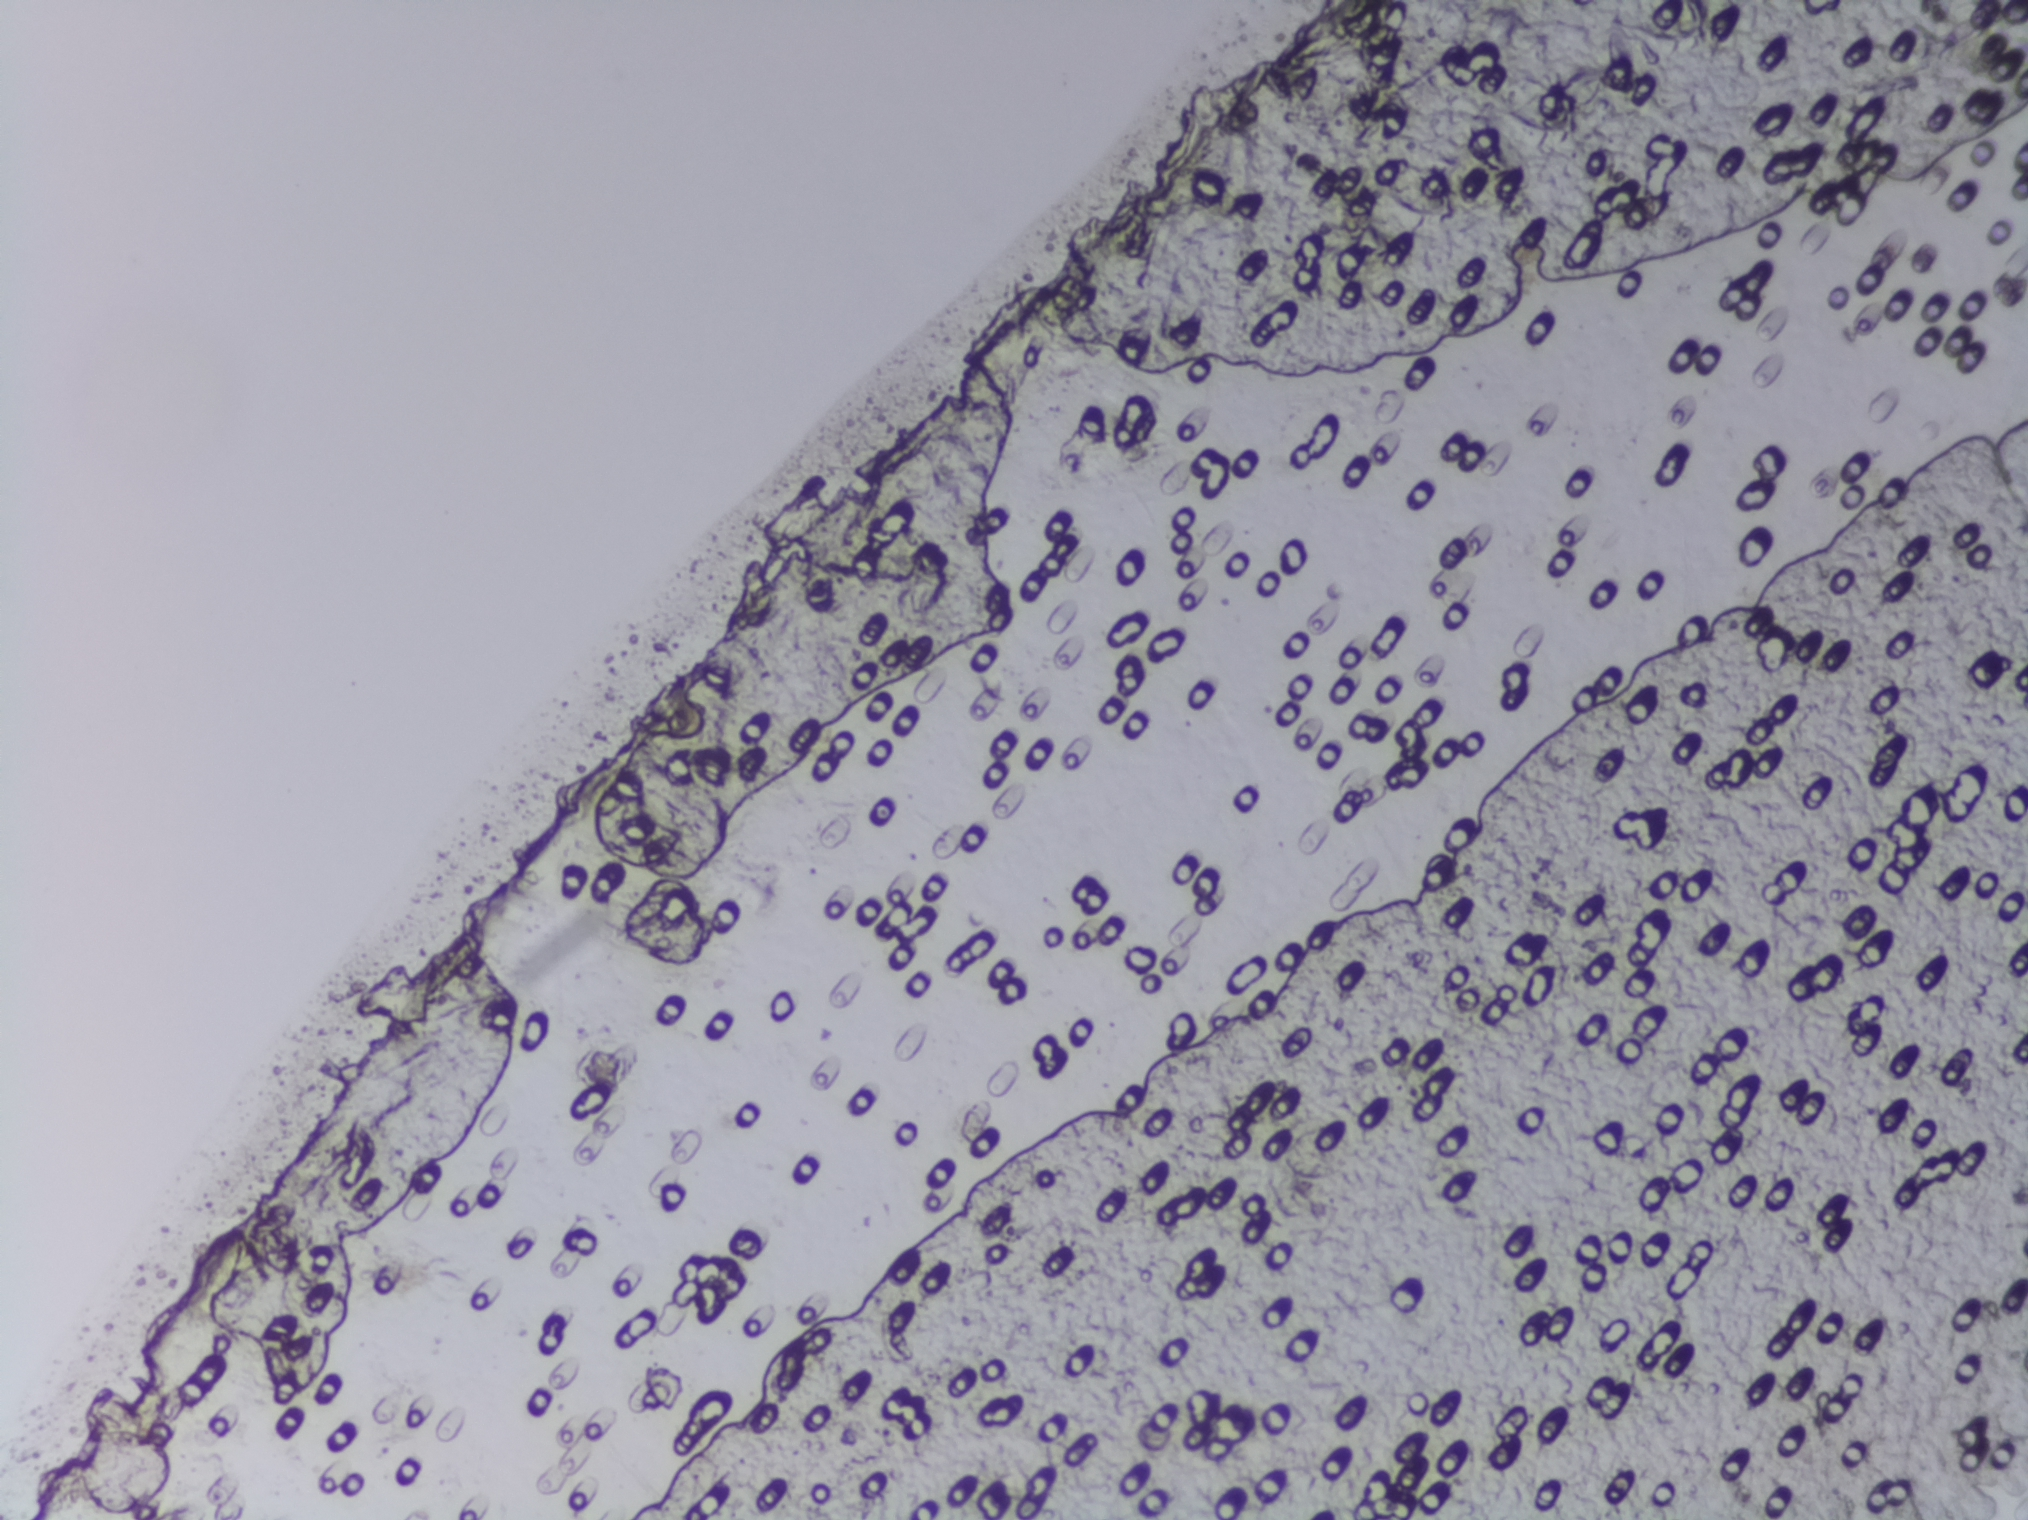
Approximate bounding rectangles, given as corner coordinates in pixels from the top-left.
Schistosoma eggs: none outlined.
Photomicrograph of a urine filtration membrane, 4× objective.